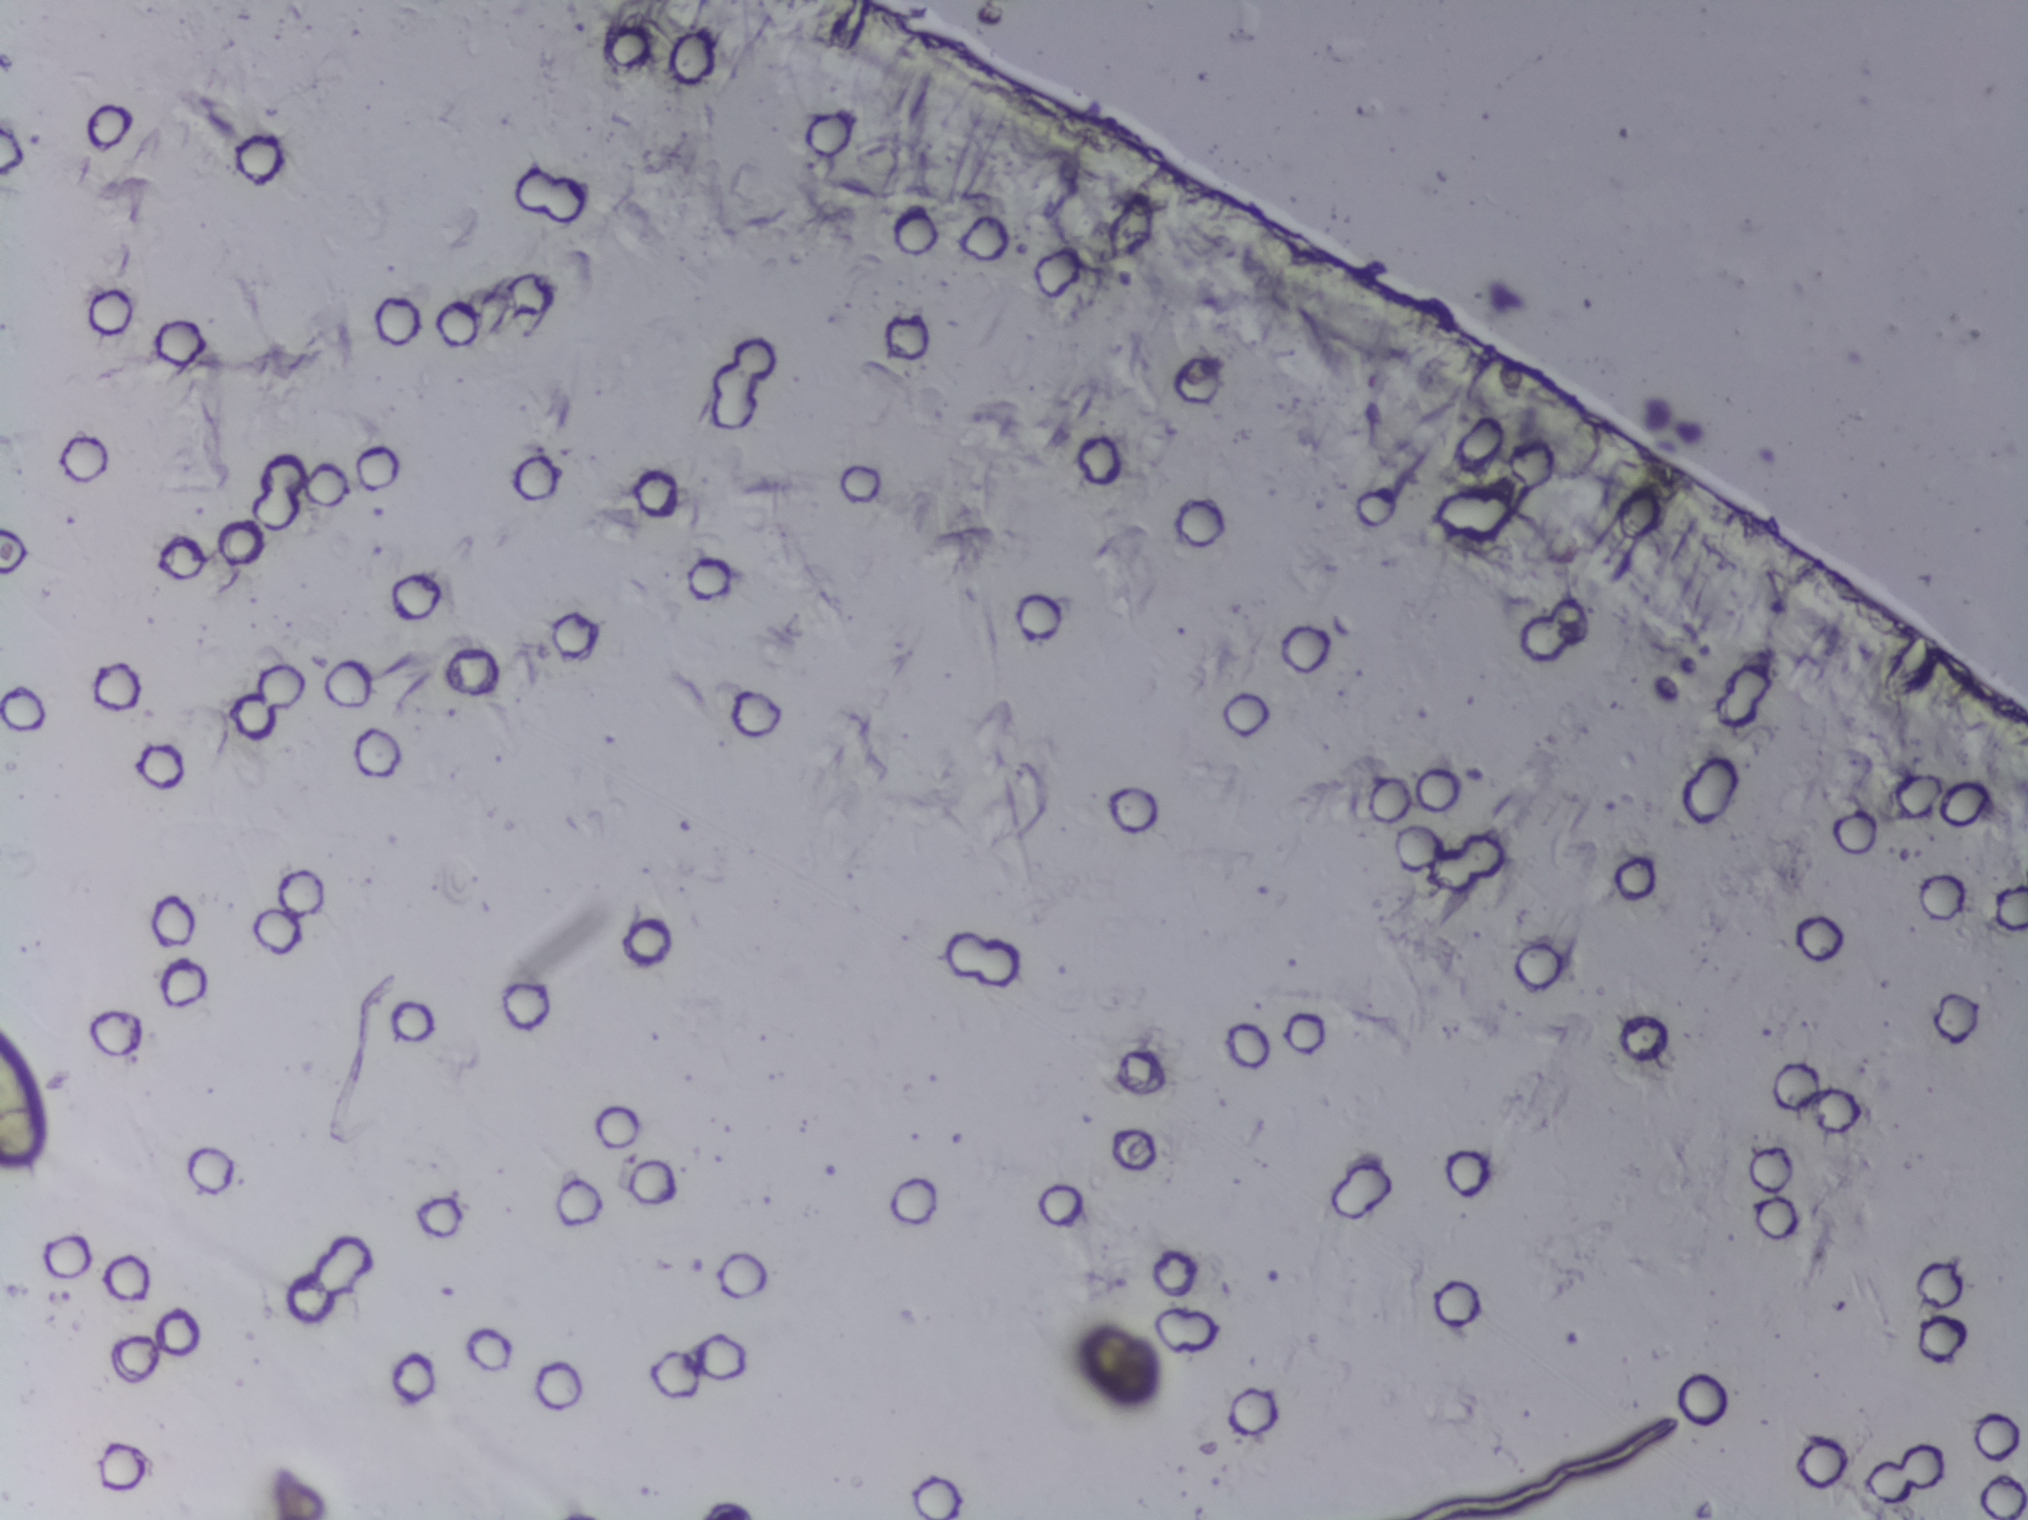
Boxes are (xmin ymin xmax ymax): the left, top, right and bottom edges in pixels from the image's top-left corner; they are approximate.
Findings: one area outlined as Schistosoma eggs. Location: (xmin=0 ymin=1019 xmax=47 ymax=1190) (reaching the left edge of the frame). An outlined area can hold more than one egg.
Urine filter membrane photographed through a 4× microscope objective.